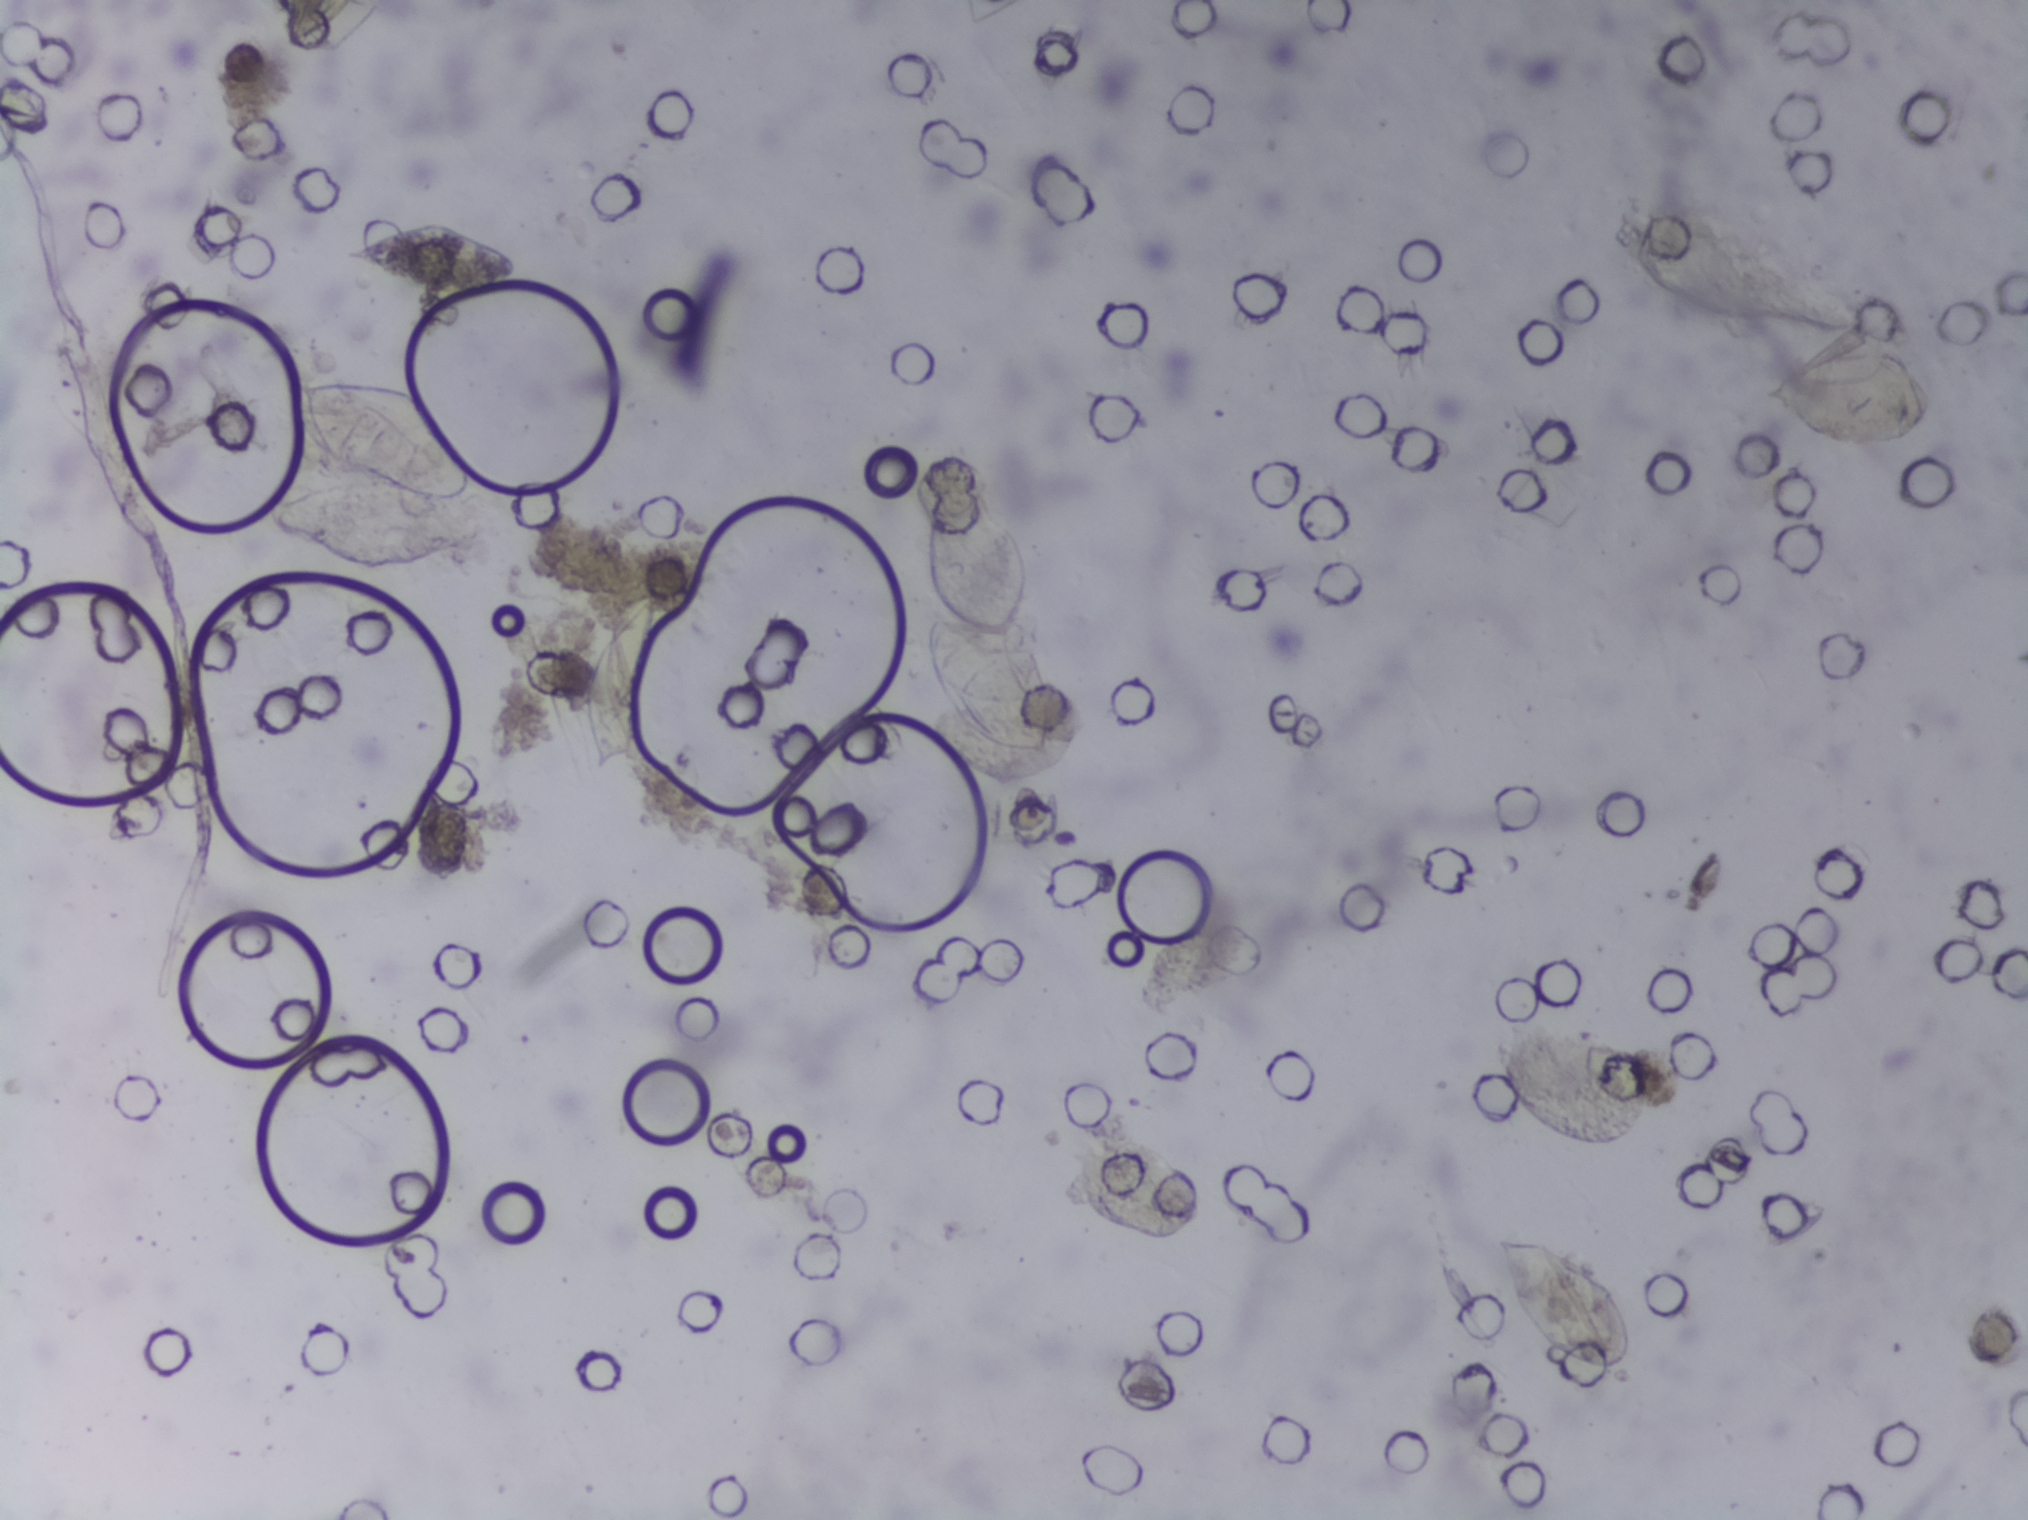
Microscope photograph (4× objective) of a membrane that a urine sample was filtered through.
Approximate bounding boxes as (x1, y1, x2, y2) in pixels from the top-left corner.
The expert annotation outlines Schistosoma eggs at (261, 375, 488, 570); (351, 218, 522, 296); (580, 598, 658, 766); (920, 478, 1055, 758); (1487, 1231, 1633, 1368); (1762, 348, 1933, 448) (left to right). A single outlined area may contain several eggs. A marked egg may occasionally be S. mansoni rather than S. haematobium.